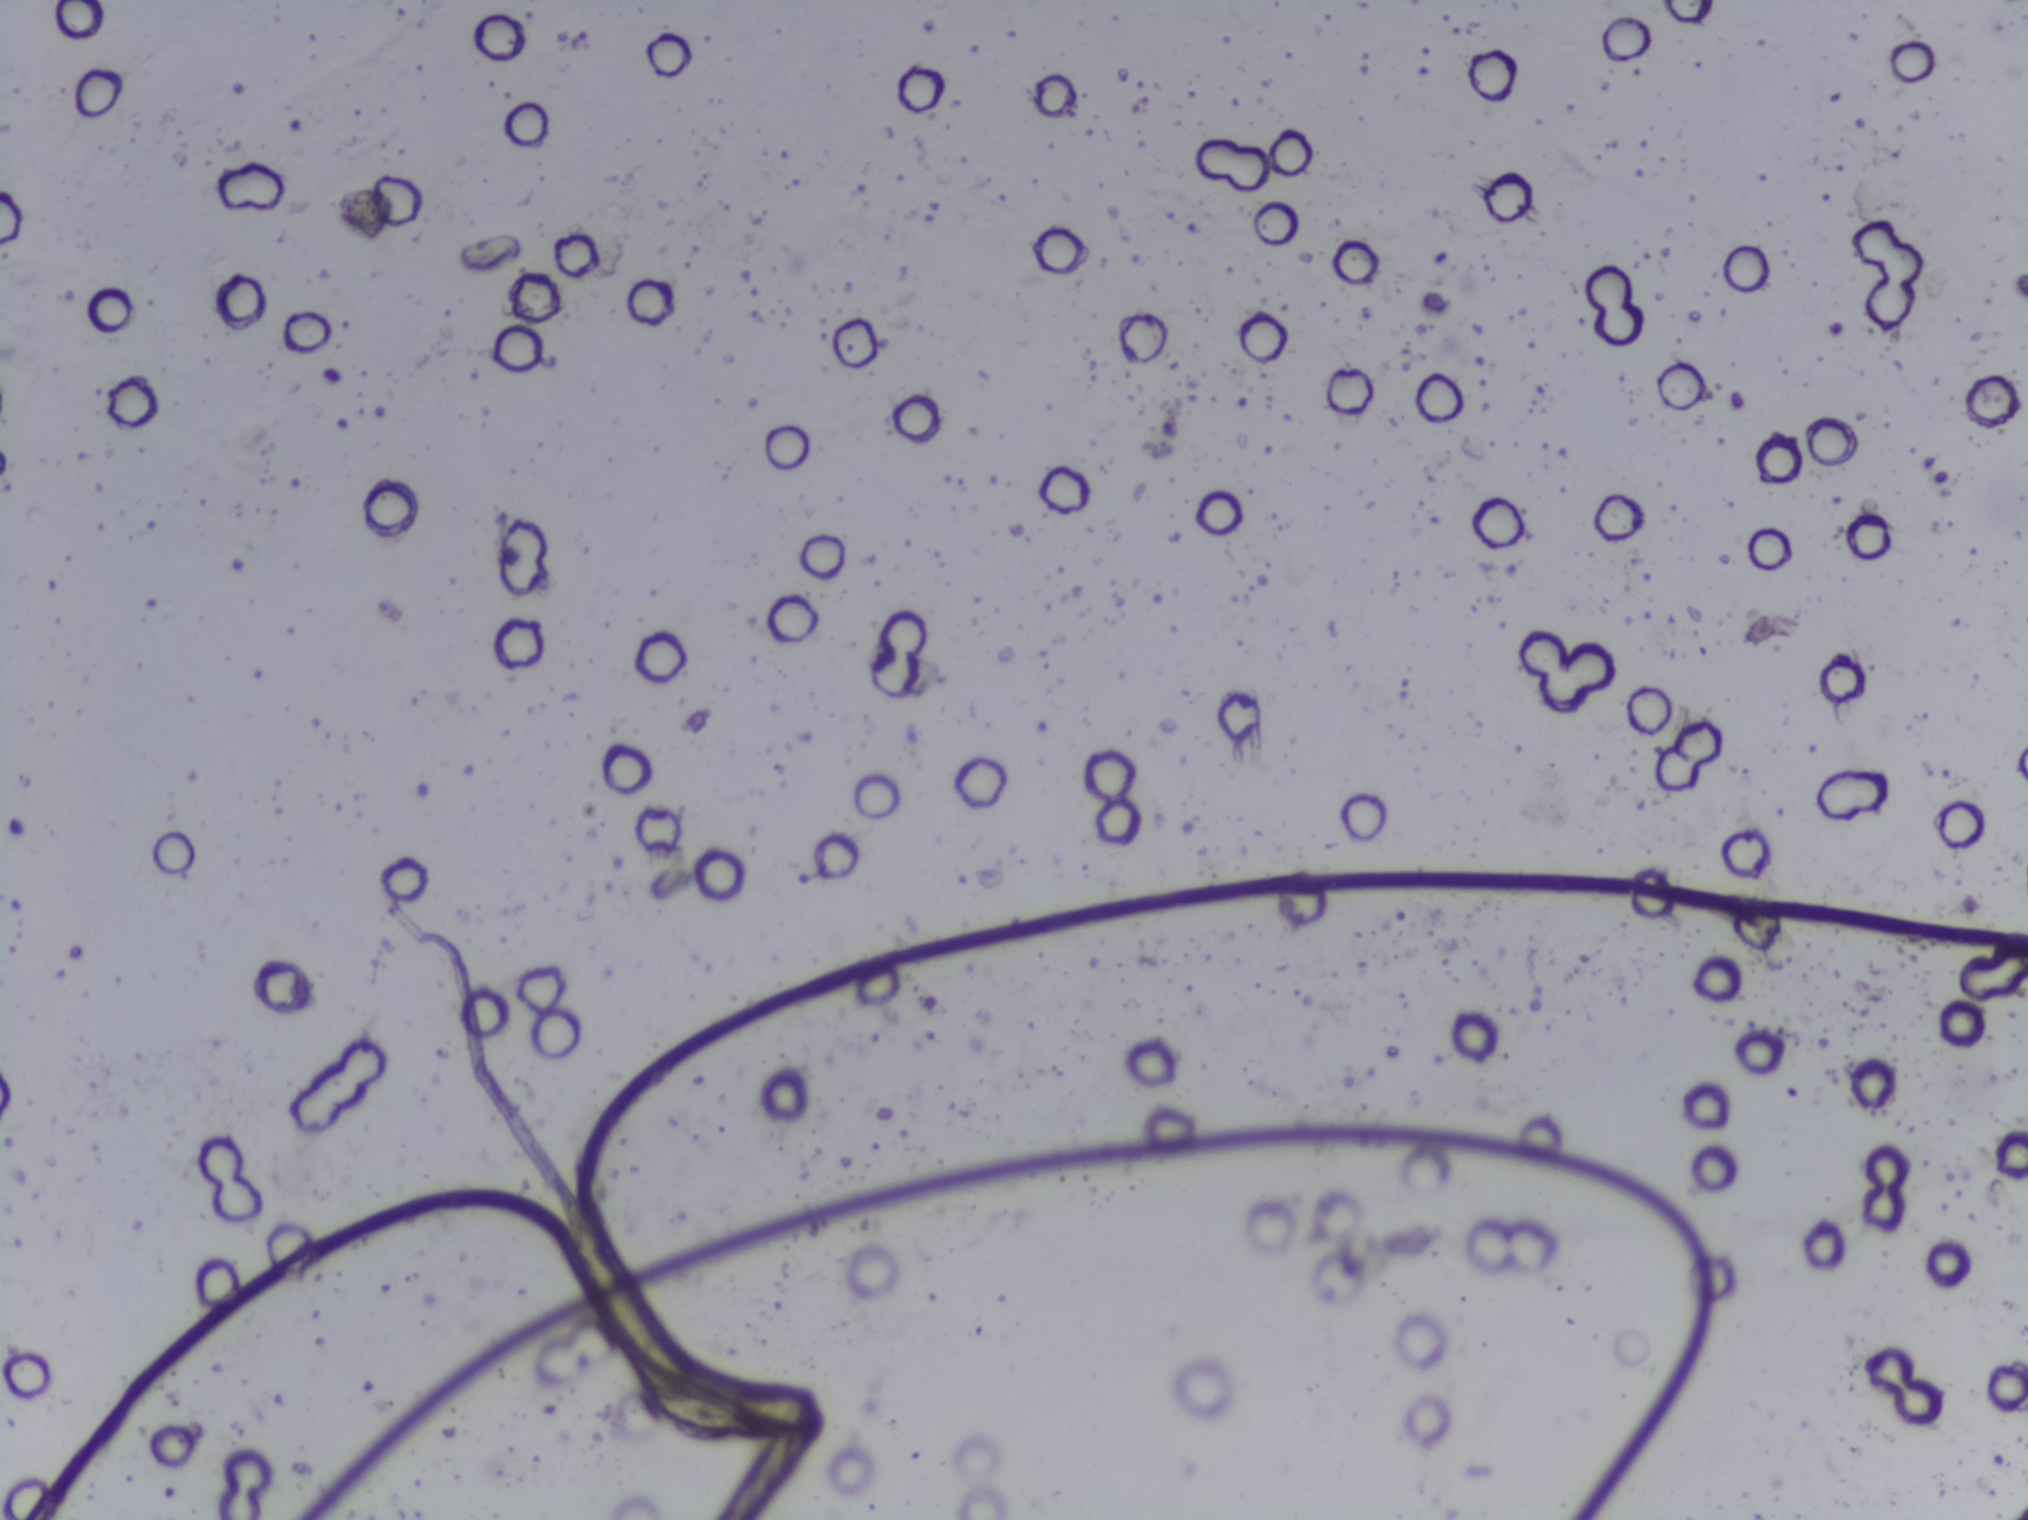
Urine filtration membrane under a 4× objective, photographed by an automated digital microscope.
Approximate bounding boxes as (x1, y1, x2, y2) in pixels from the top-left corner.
The expert annotation outlines no Schistosoma egg in this image.